Urine filter membrane photographed through a 4× microscope objective. The field of view is about 1.5 mm × 1.1 mm.
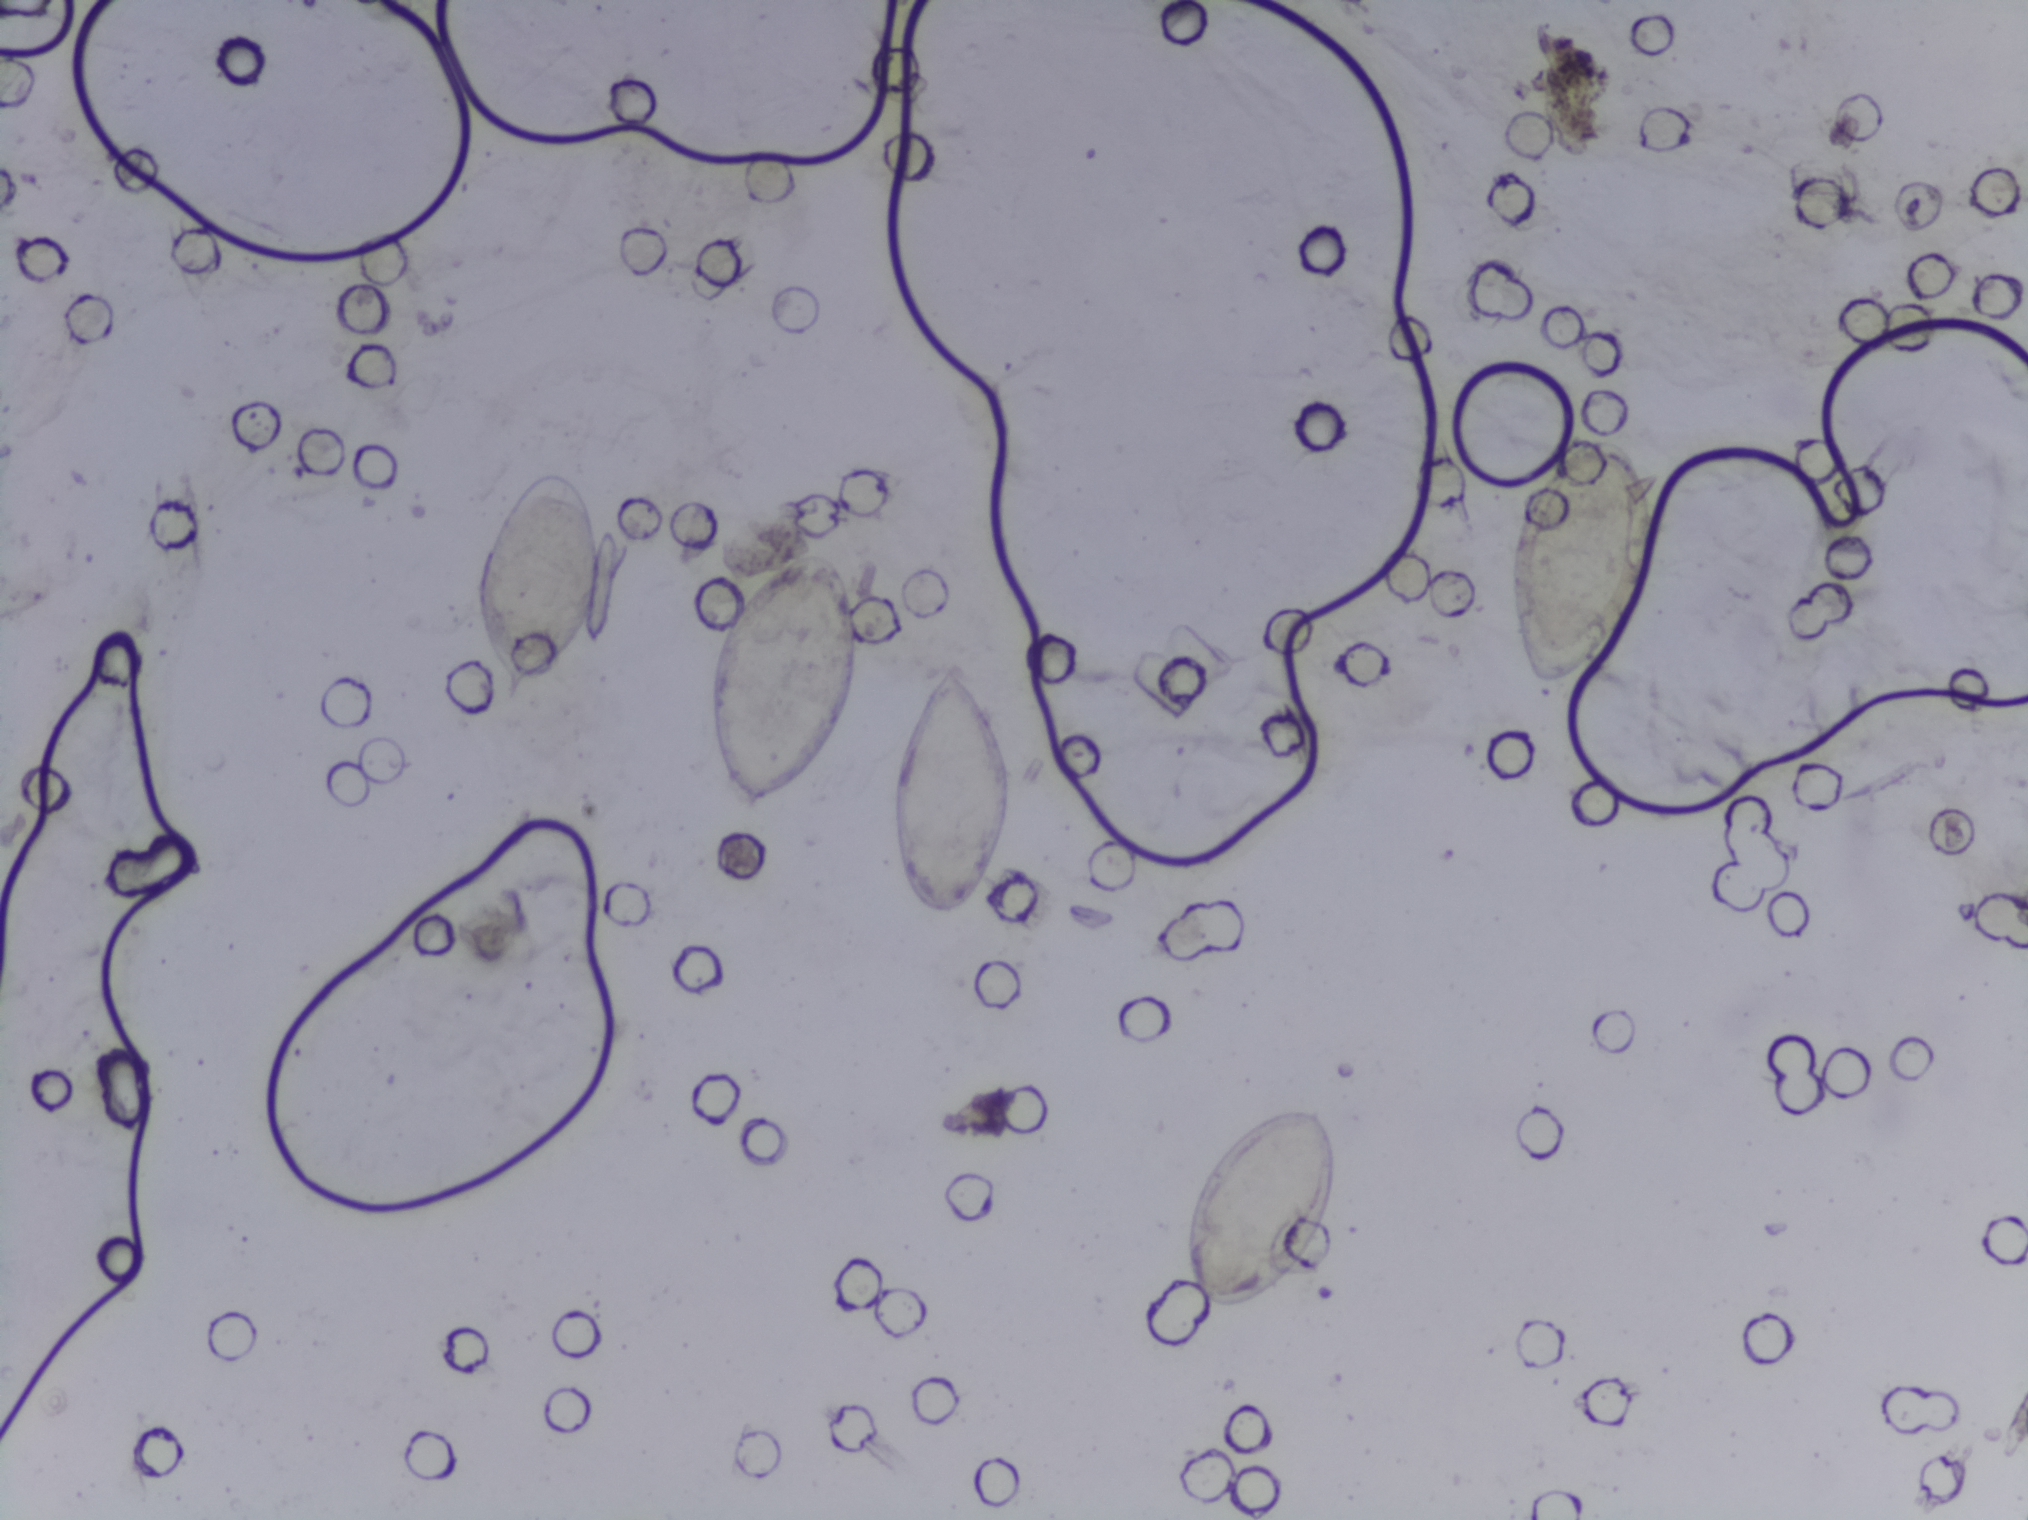
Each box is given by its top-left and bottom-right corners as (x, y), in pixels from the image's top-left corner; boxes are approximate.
Five areas of this image are outlined as Schistosoma eggs, from left to right: top-left (478, 470), bottom-right (606, 705); top-left (710, 549), bottom-right (859, 812); top-left (892, 666), bottom-right (1012, 922); top-left (1175, 1102), bottom-right (1346, 1320); top-left (1498, 426), bottom-right (1660, 702). A single outlined area may contain several eggs.